Photomicrograph of a urine filtration membrane, 4× objective.
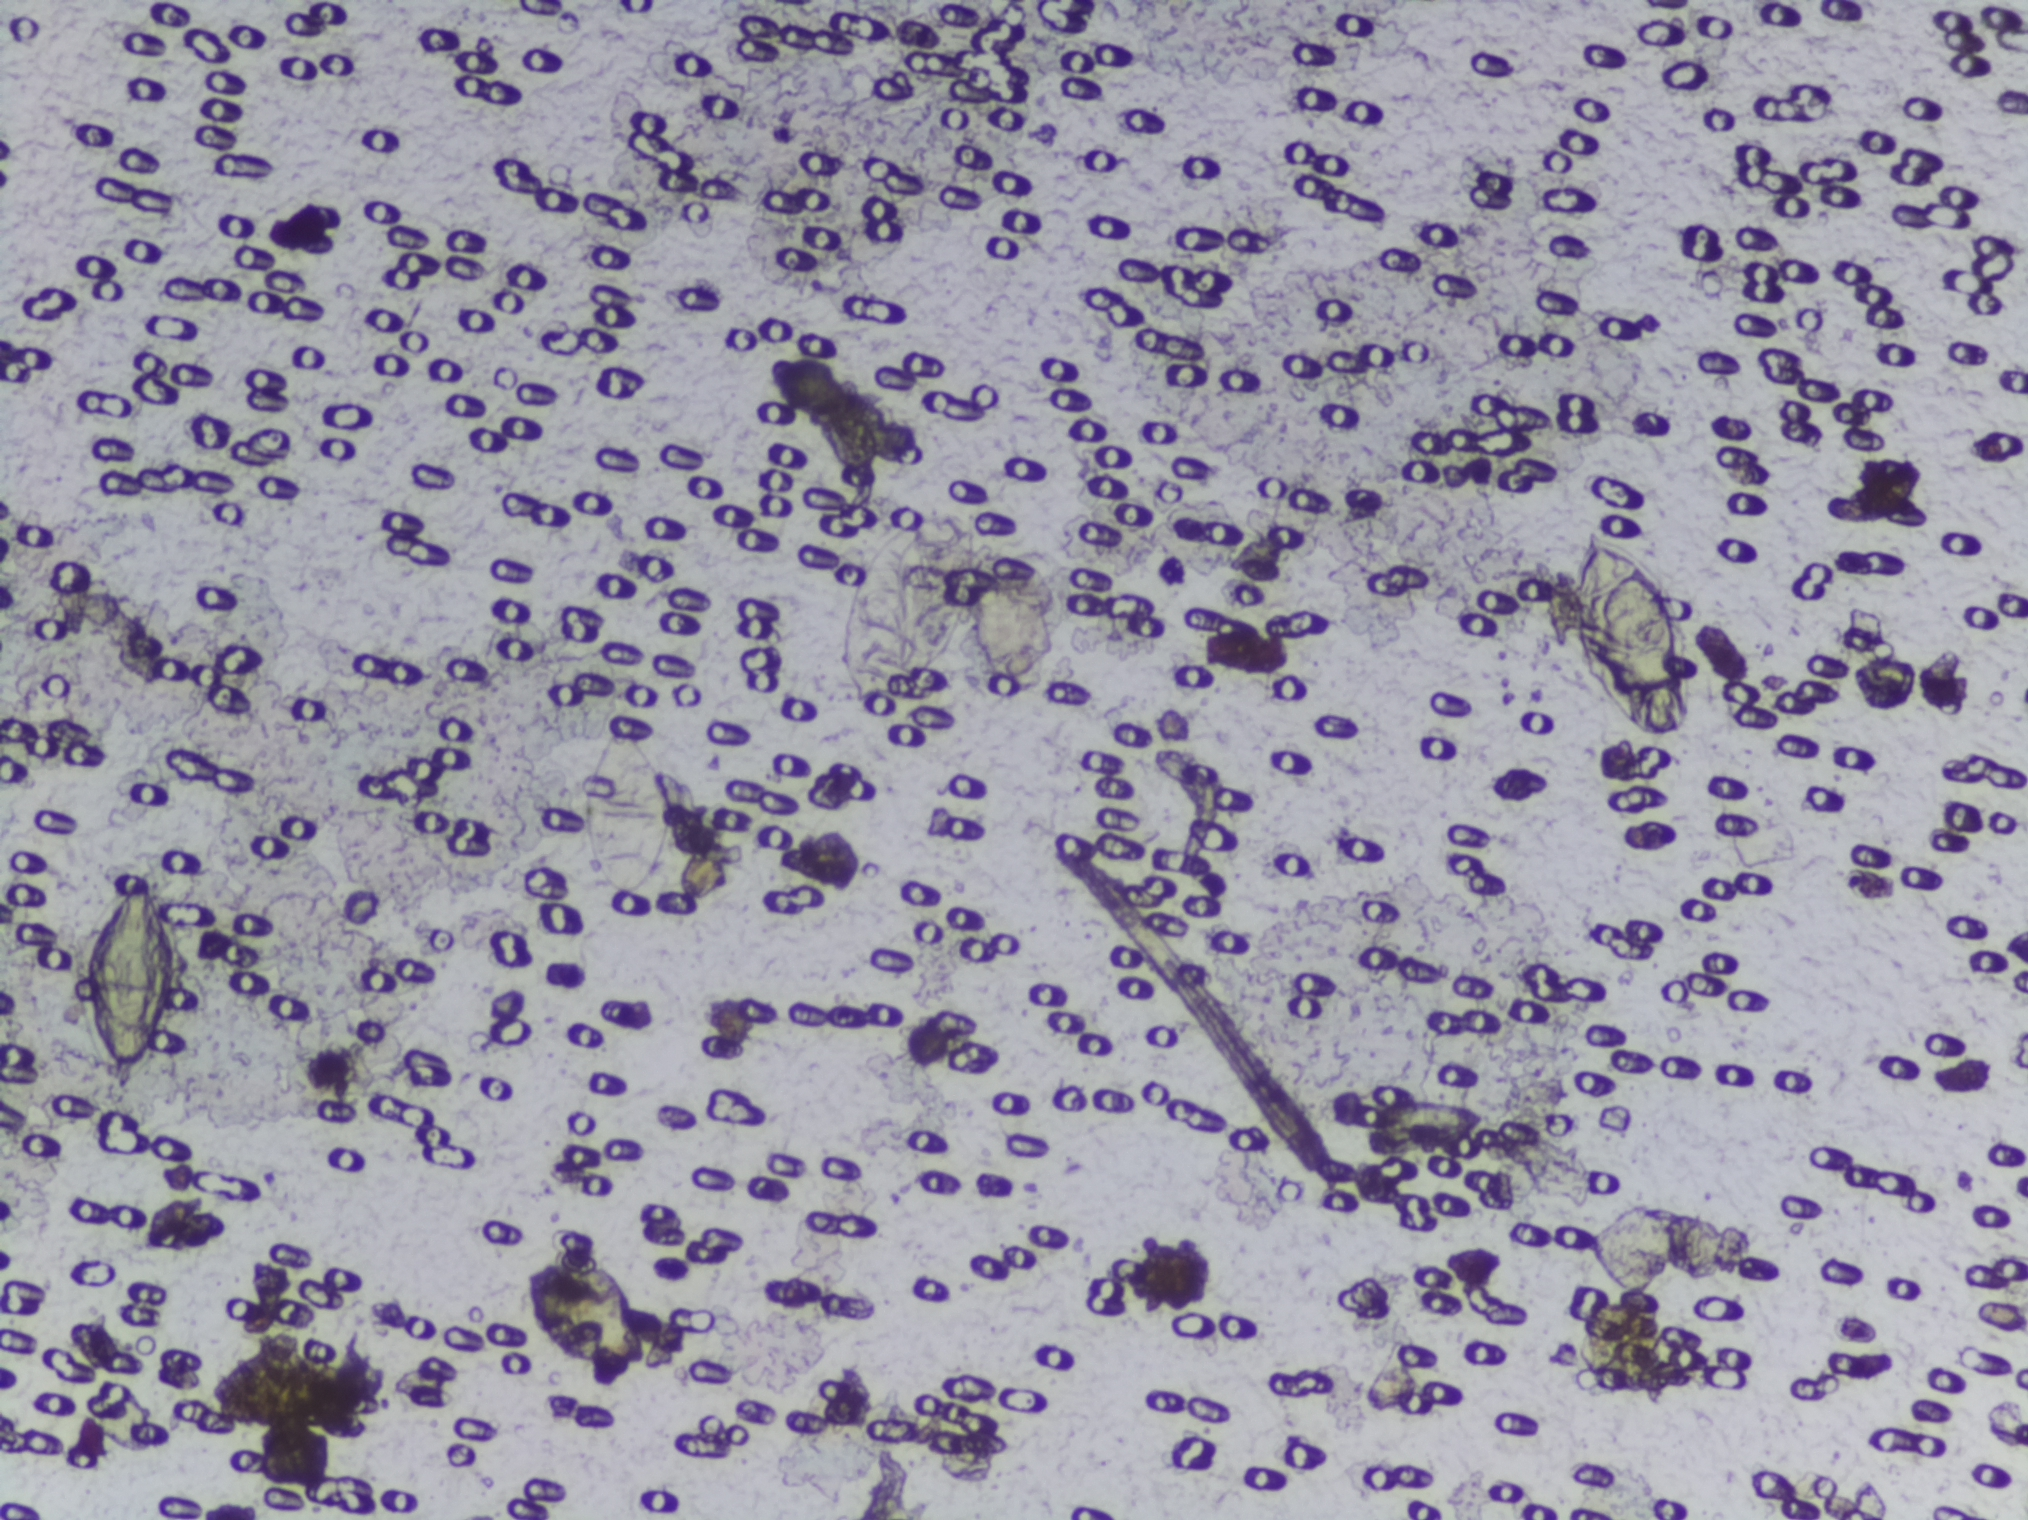
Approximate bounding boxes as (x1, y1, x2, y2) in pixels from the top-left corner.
Outlined Schistosoma egg areas, left to right:
1. (81, 860, 188, 1089)
2. (582, 718, 678, 902)
3. (837, 499, 981, 705)
4. (1549, 512, 1701, 746)
Eggs that touch can end up inside the same outlined area. A marked egg may occasionally be S. mansoni rather than S. haematobium.